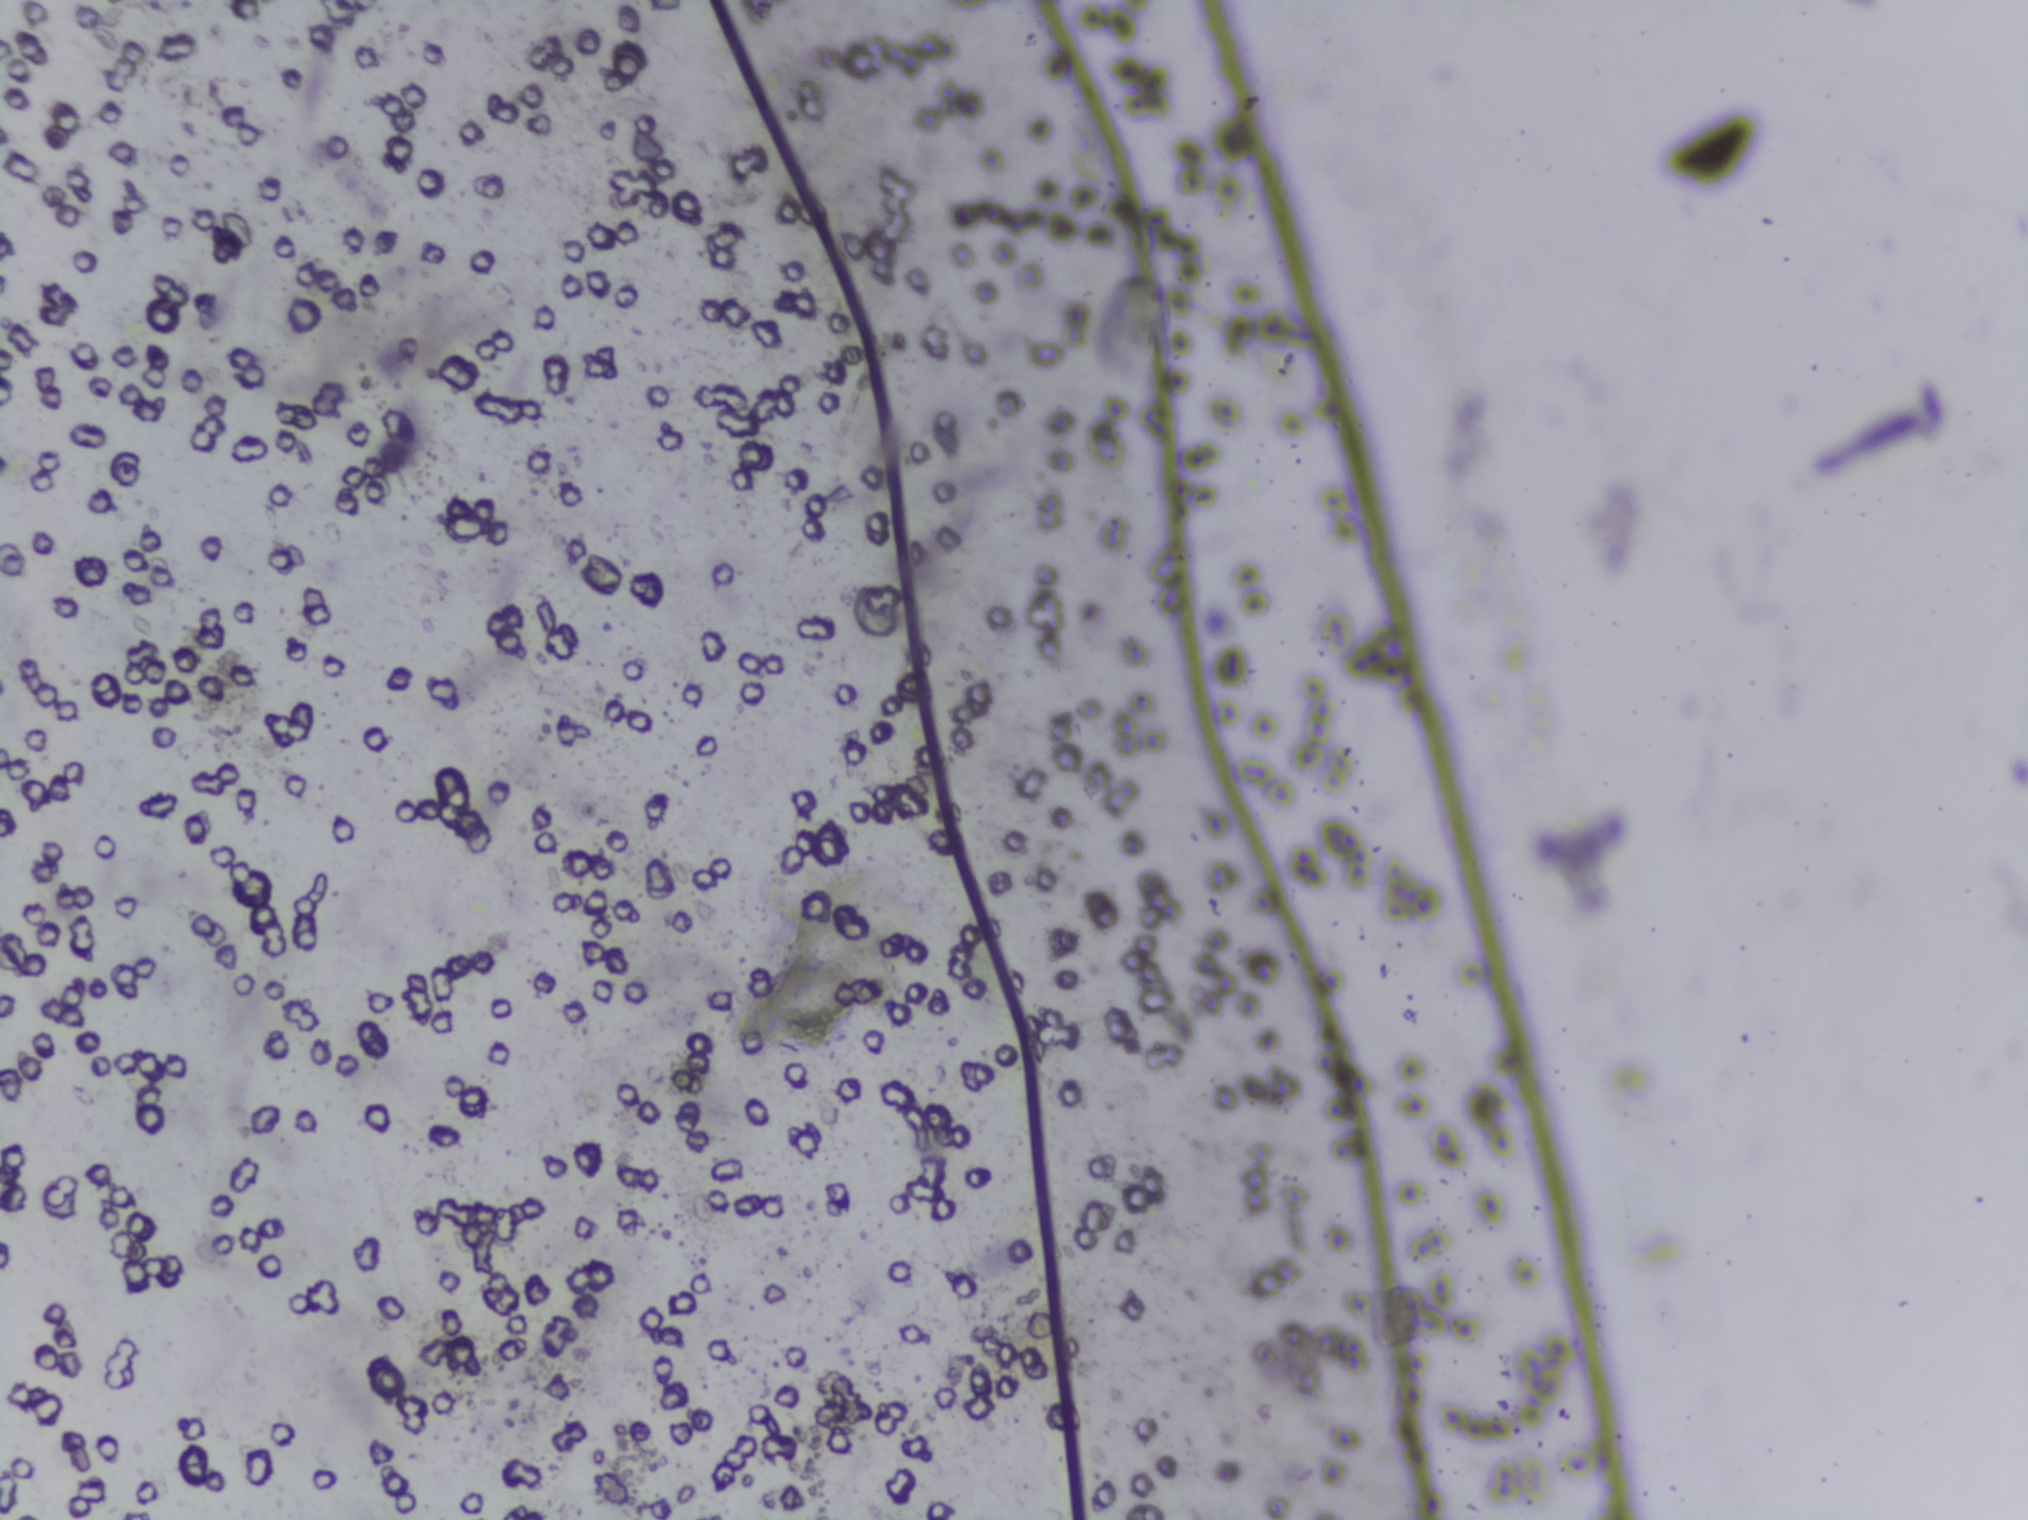
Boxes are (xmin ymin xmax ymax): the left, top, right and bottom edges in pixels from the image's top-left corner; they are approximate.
The expert annotation outlines no Schistosoma egg in this image.
Microscope photograph (4× objective) of a membrane that a urine sample was filtered through.